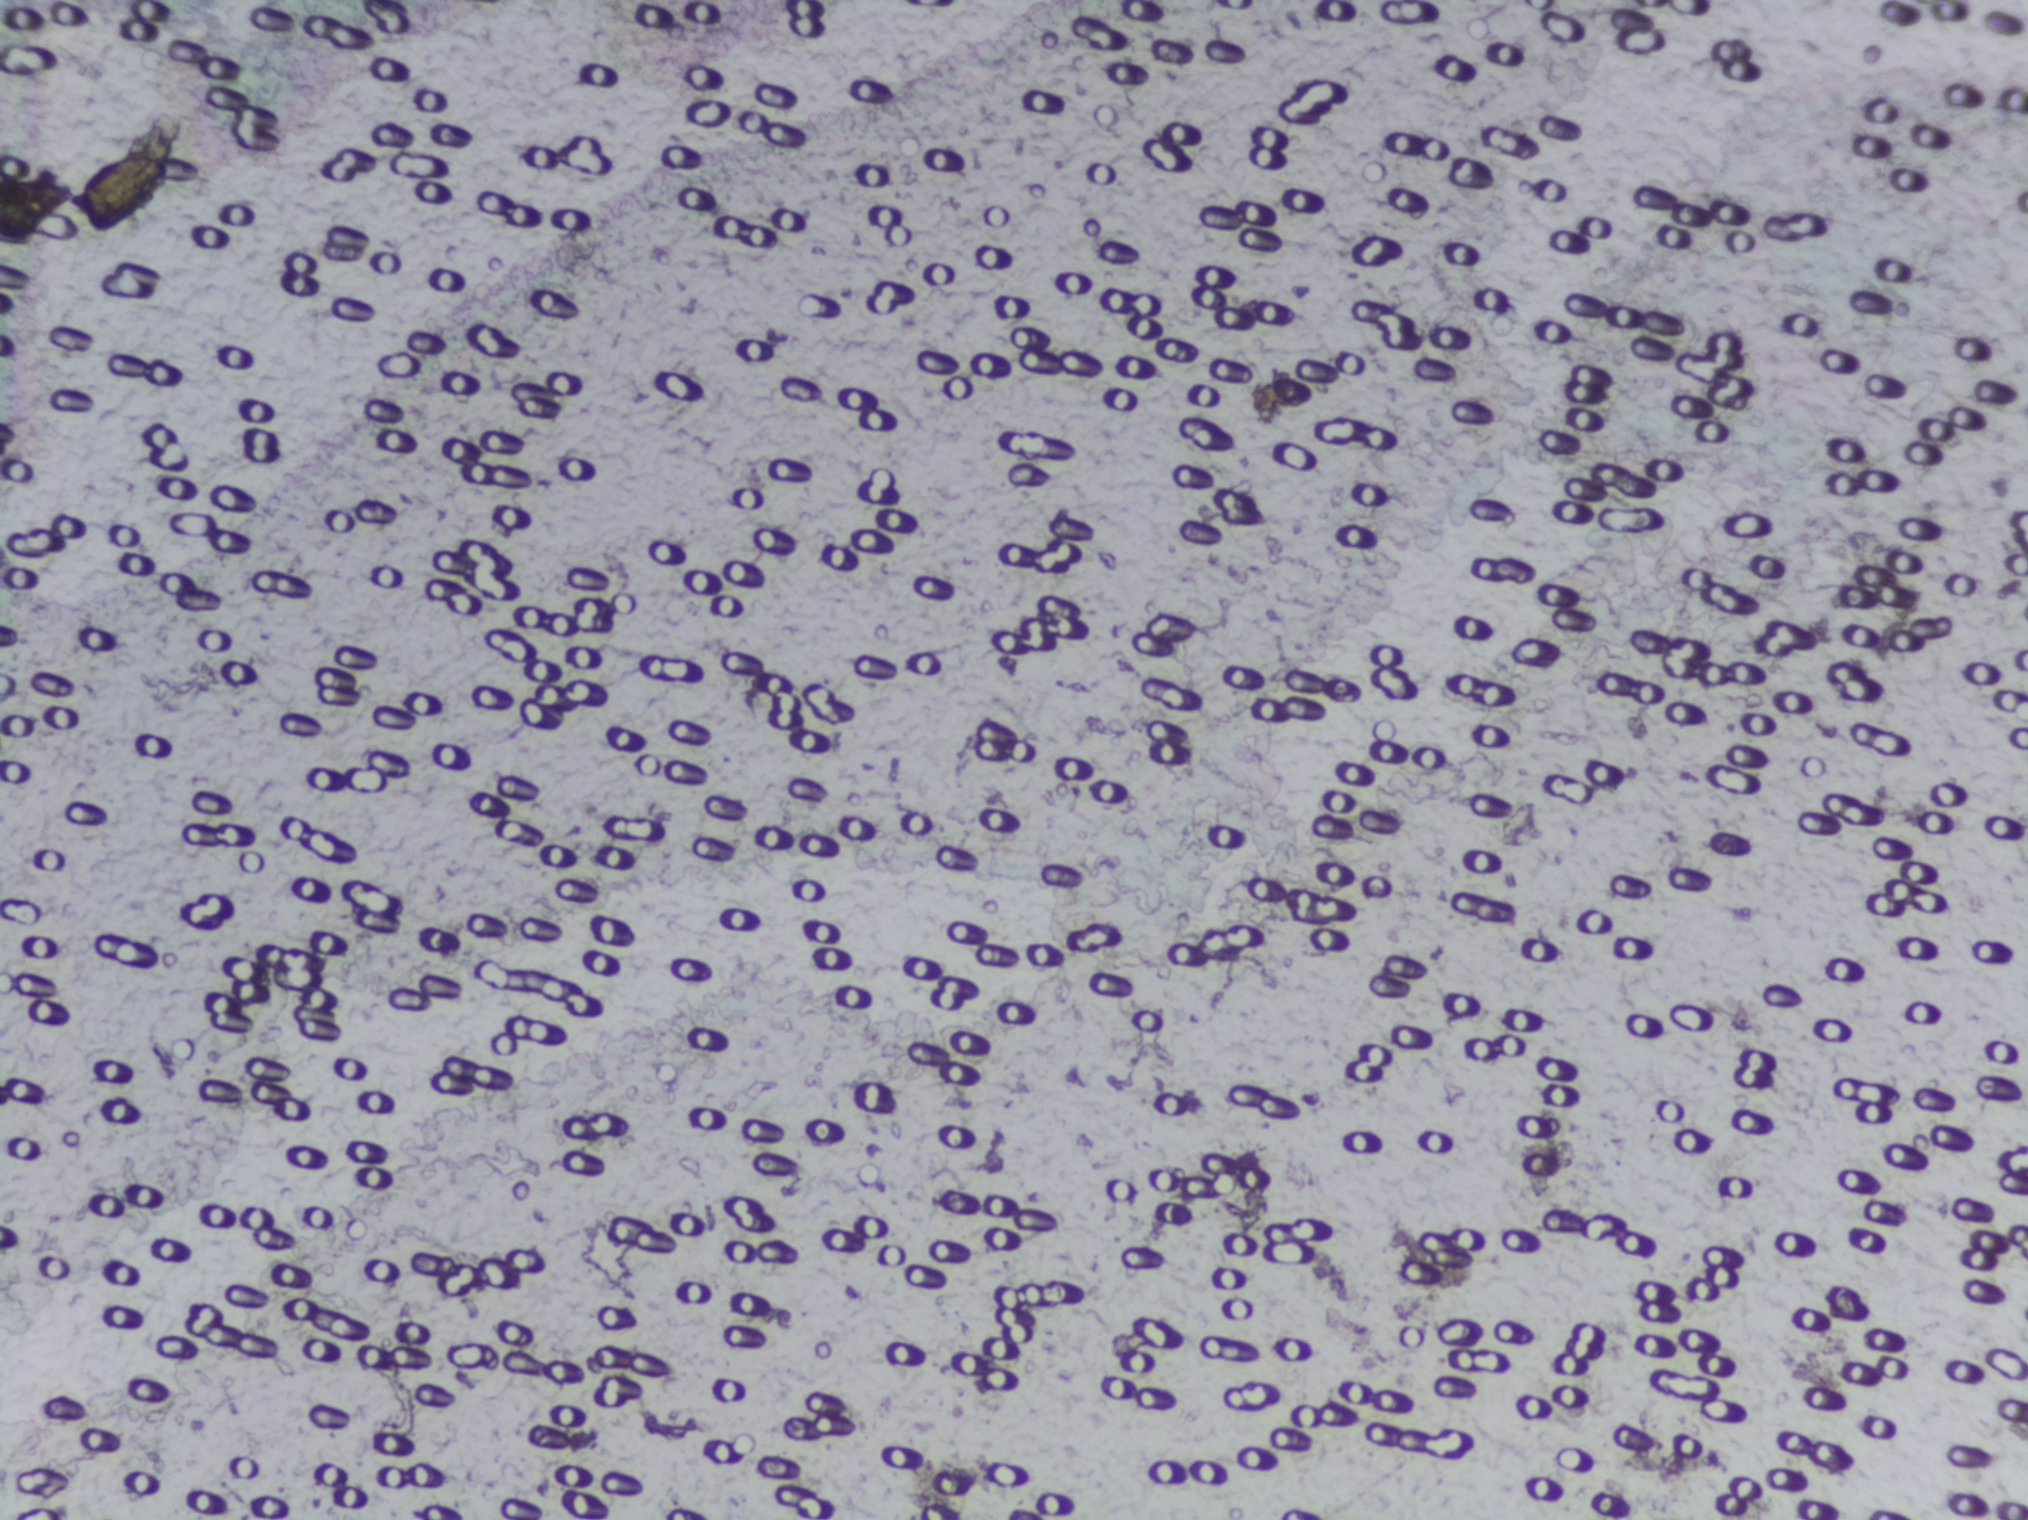
Microscope photograph (4× objective) of a membrane that a urine sample was filtered through. The field of view is about 1.5 mm × 1.1 mm.
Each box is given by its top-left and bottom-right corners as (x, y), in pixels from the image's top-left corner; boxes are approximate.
The expert annotation outlines no Schistosoma egg in this image.